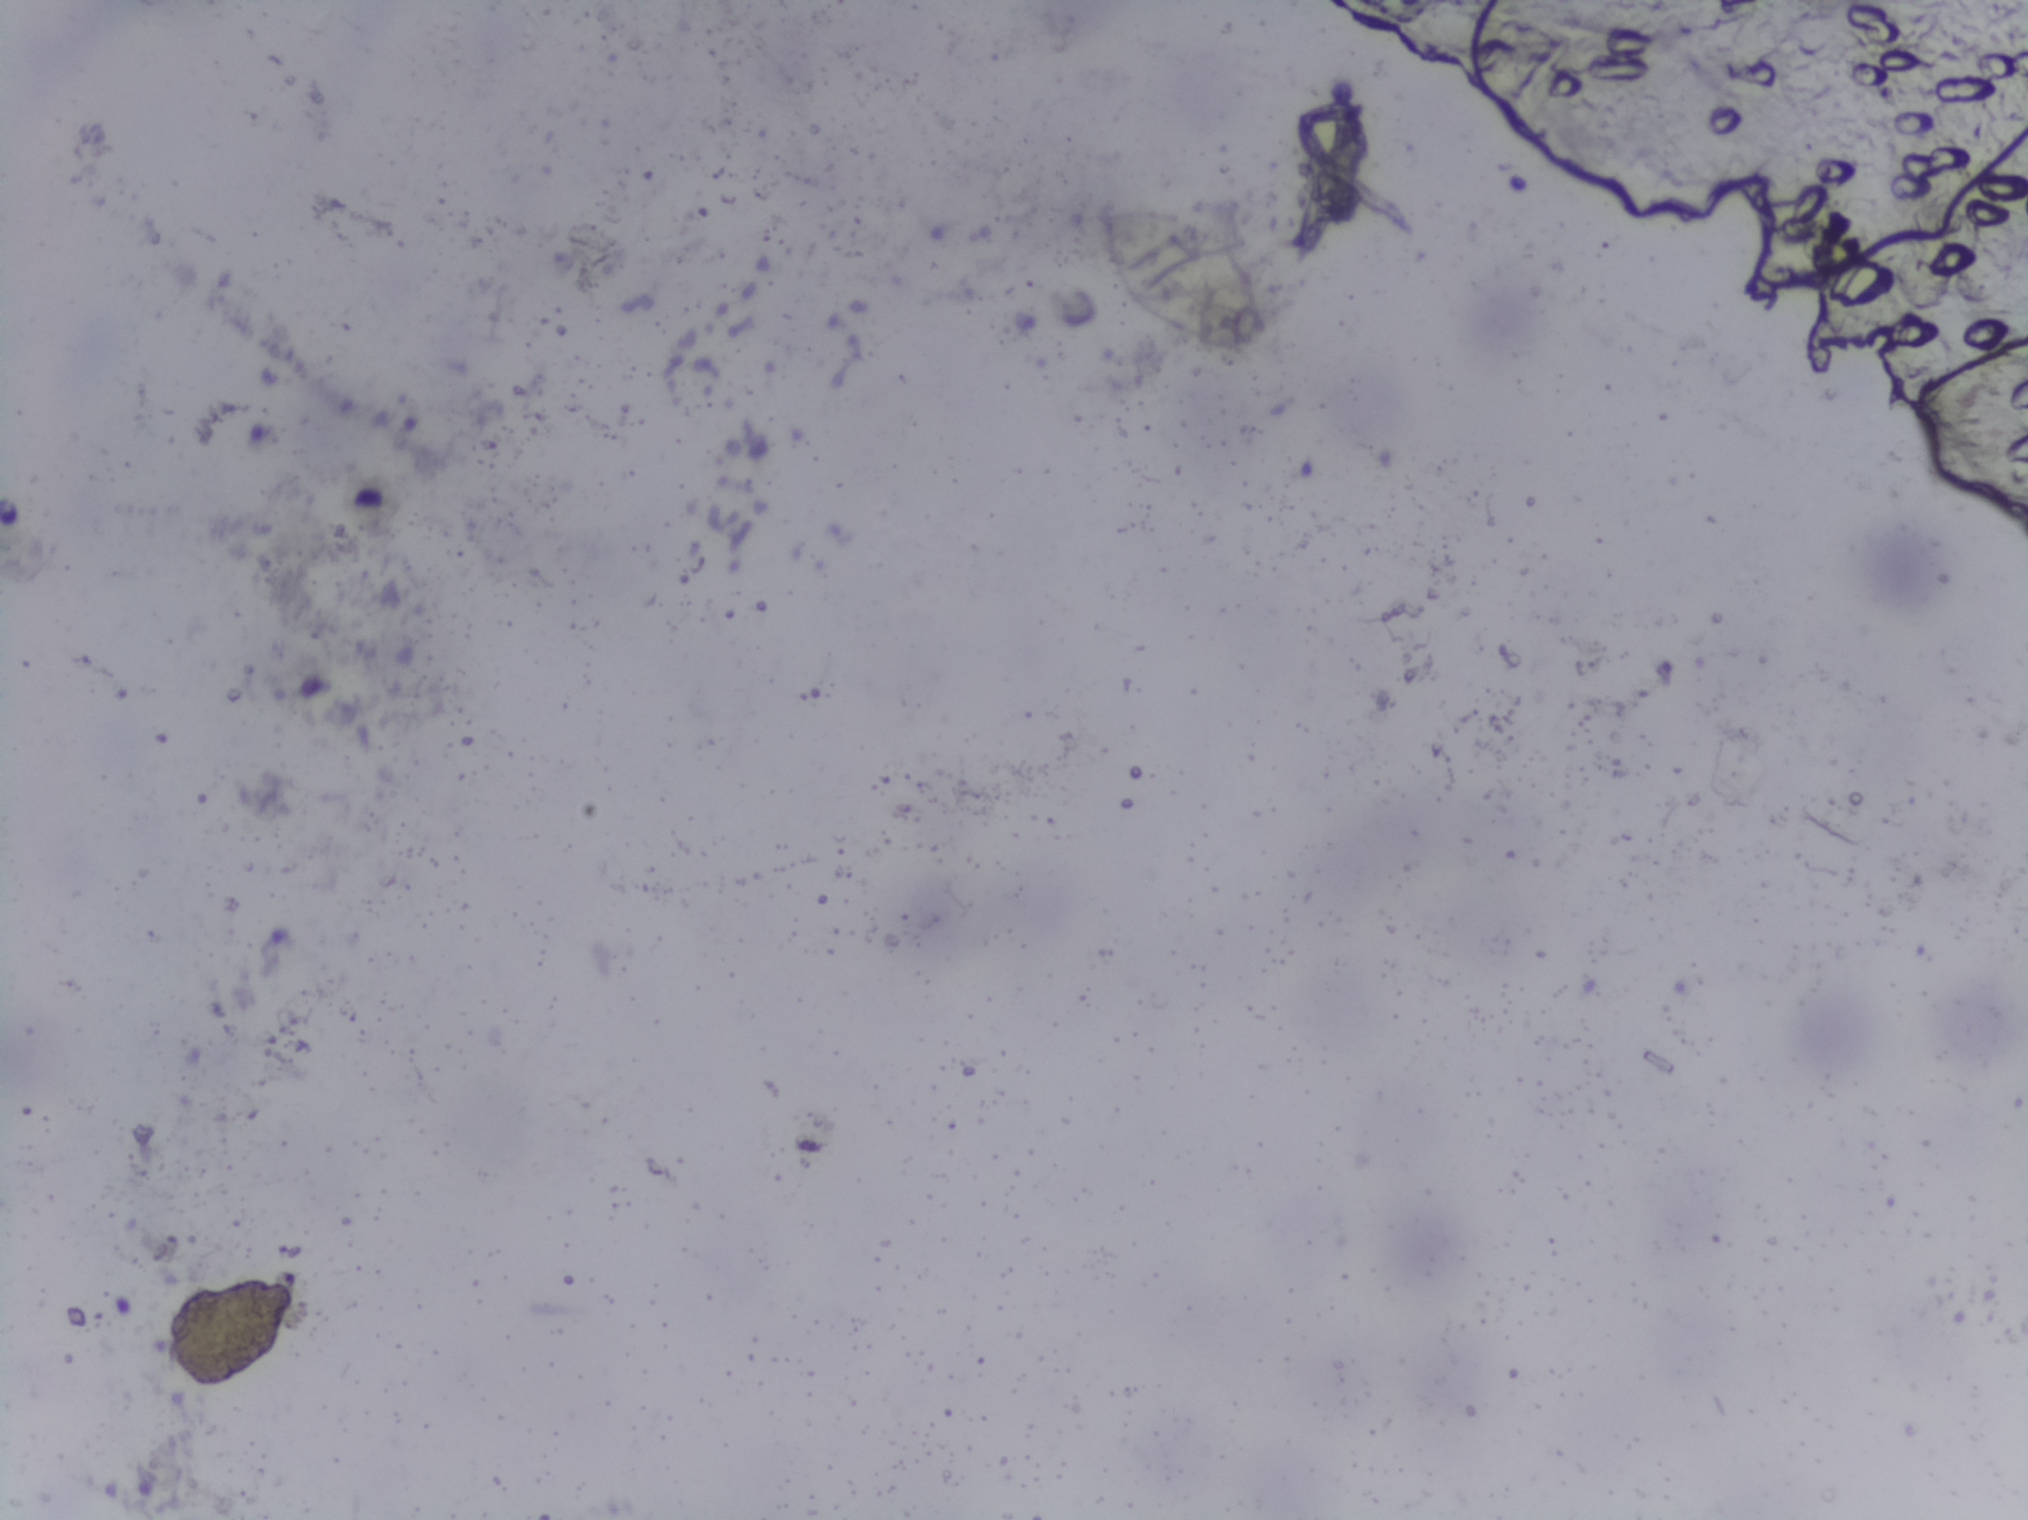
Urine filter membrane photographed through a 4× microscope objective. The field of view is about 1.5 mm × 1.1 mm.
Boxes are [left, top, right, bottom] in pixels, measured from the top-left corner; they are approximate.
Schistosoma eggs are outlined in one area of this image: [1098, 207, 1267, 357]. Eggs that touch can end up inside the same outlined area.